One field of view of a urine filter membrane, 4× objective, 2028 × 1520 pixels. The field of view is about 1.5 mm × 1.1 mm.
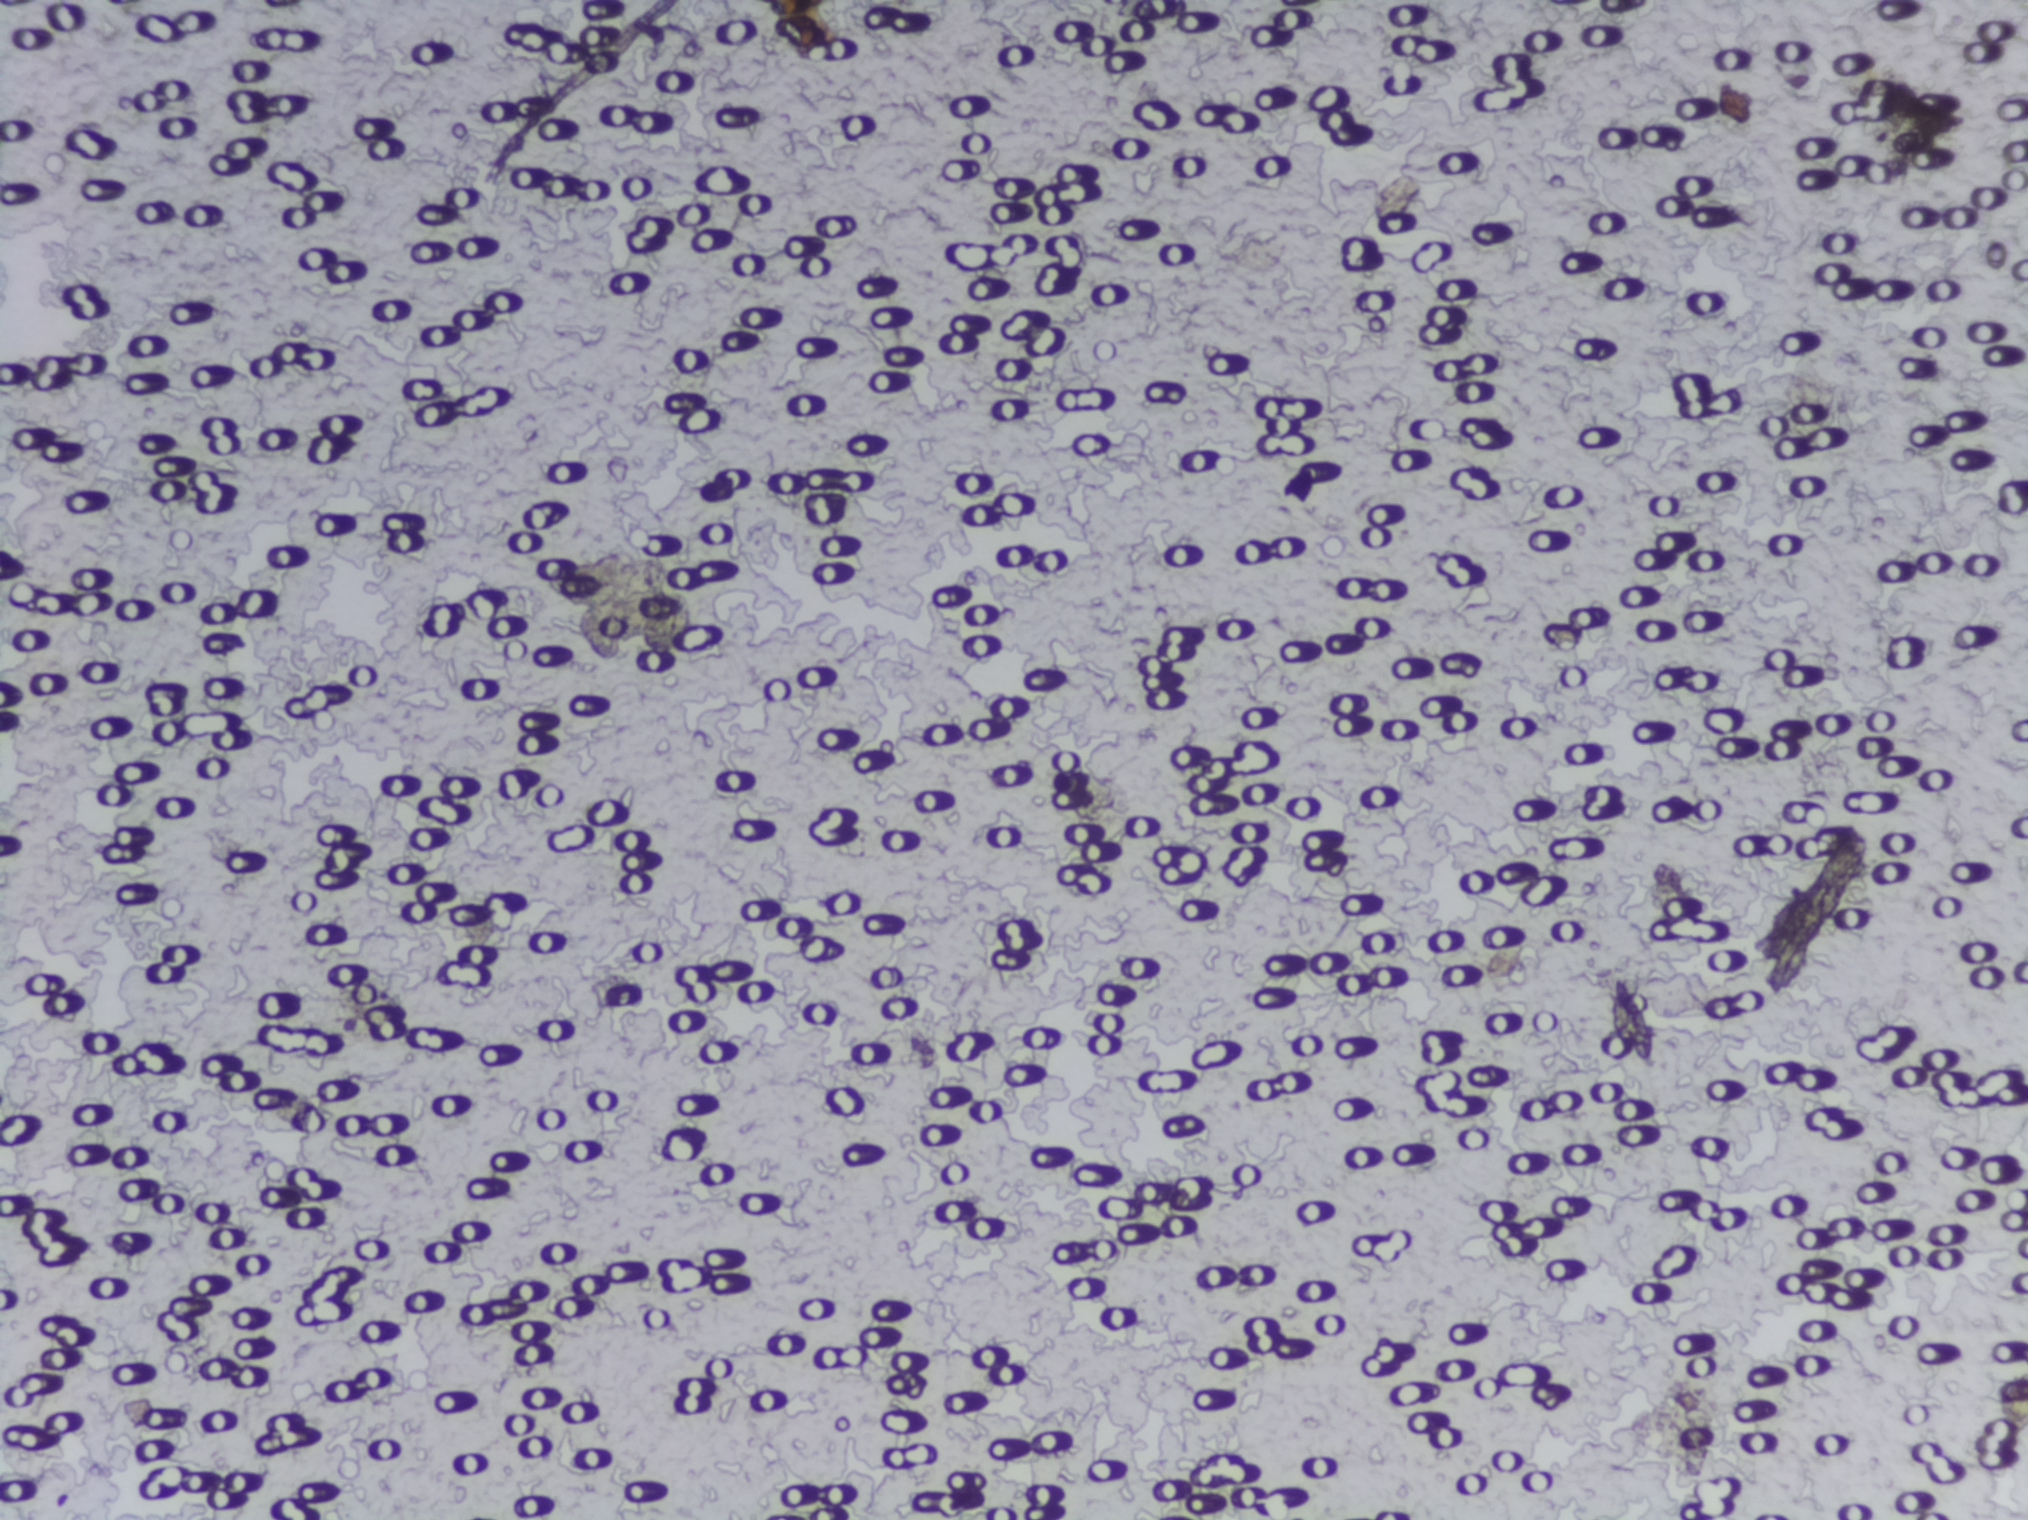
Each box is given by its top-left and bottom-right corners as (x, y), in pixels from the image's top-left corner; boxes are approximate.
No Schistosoma egg is outlined in this image's expert annotation.